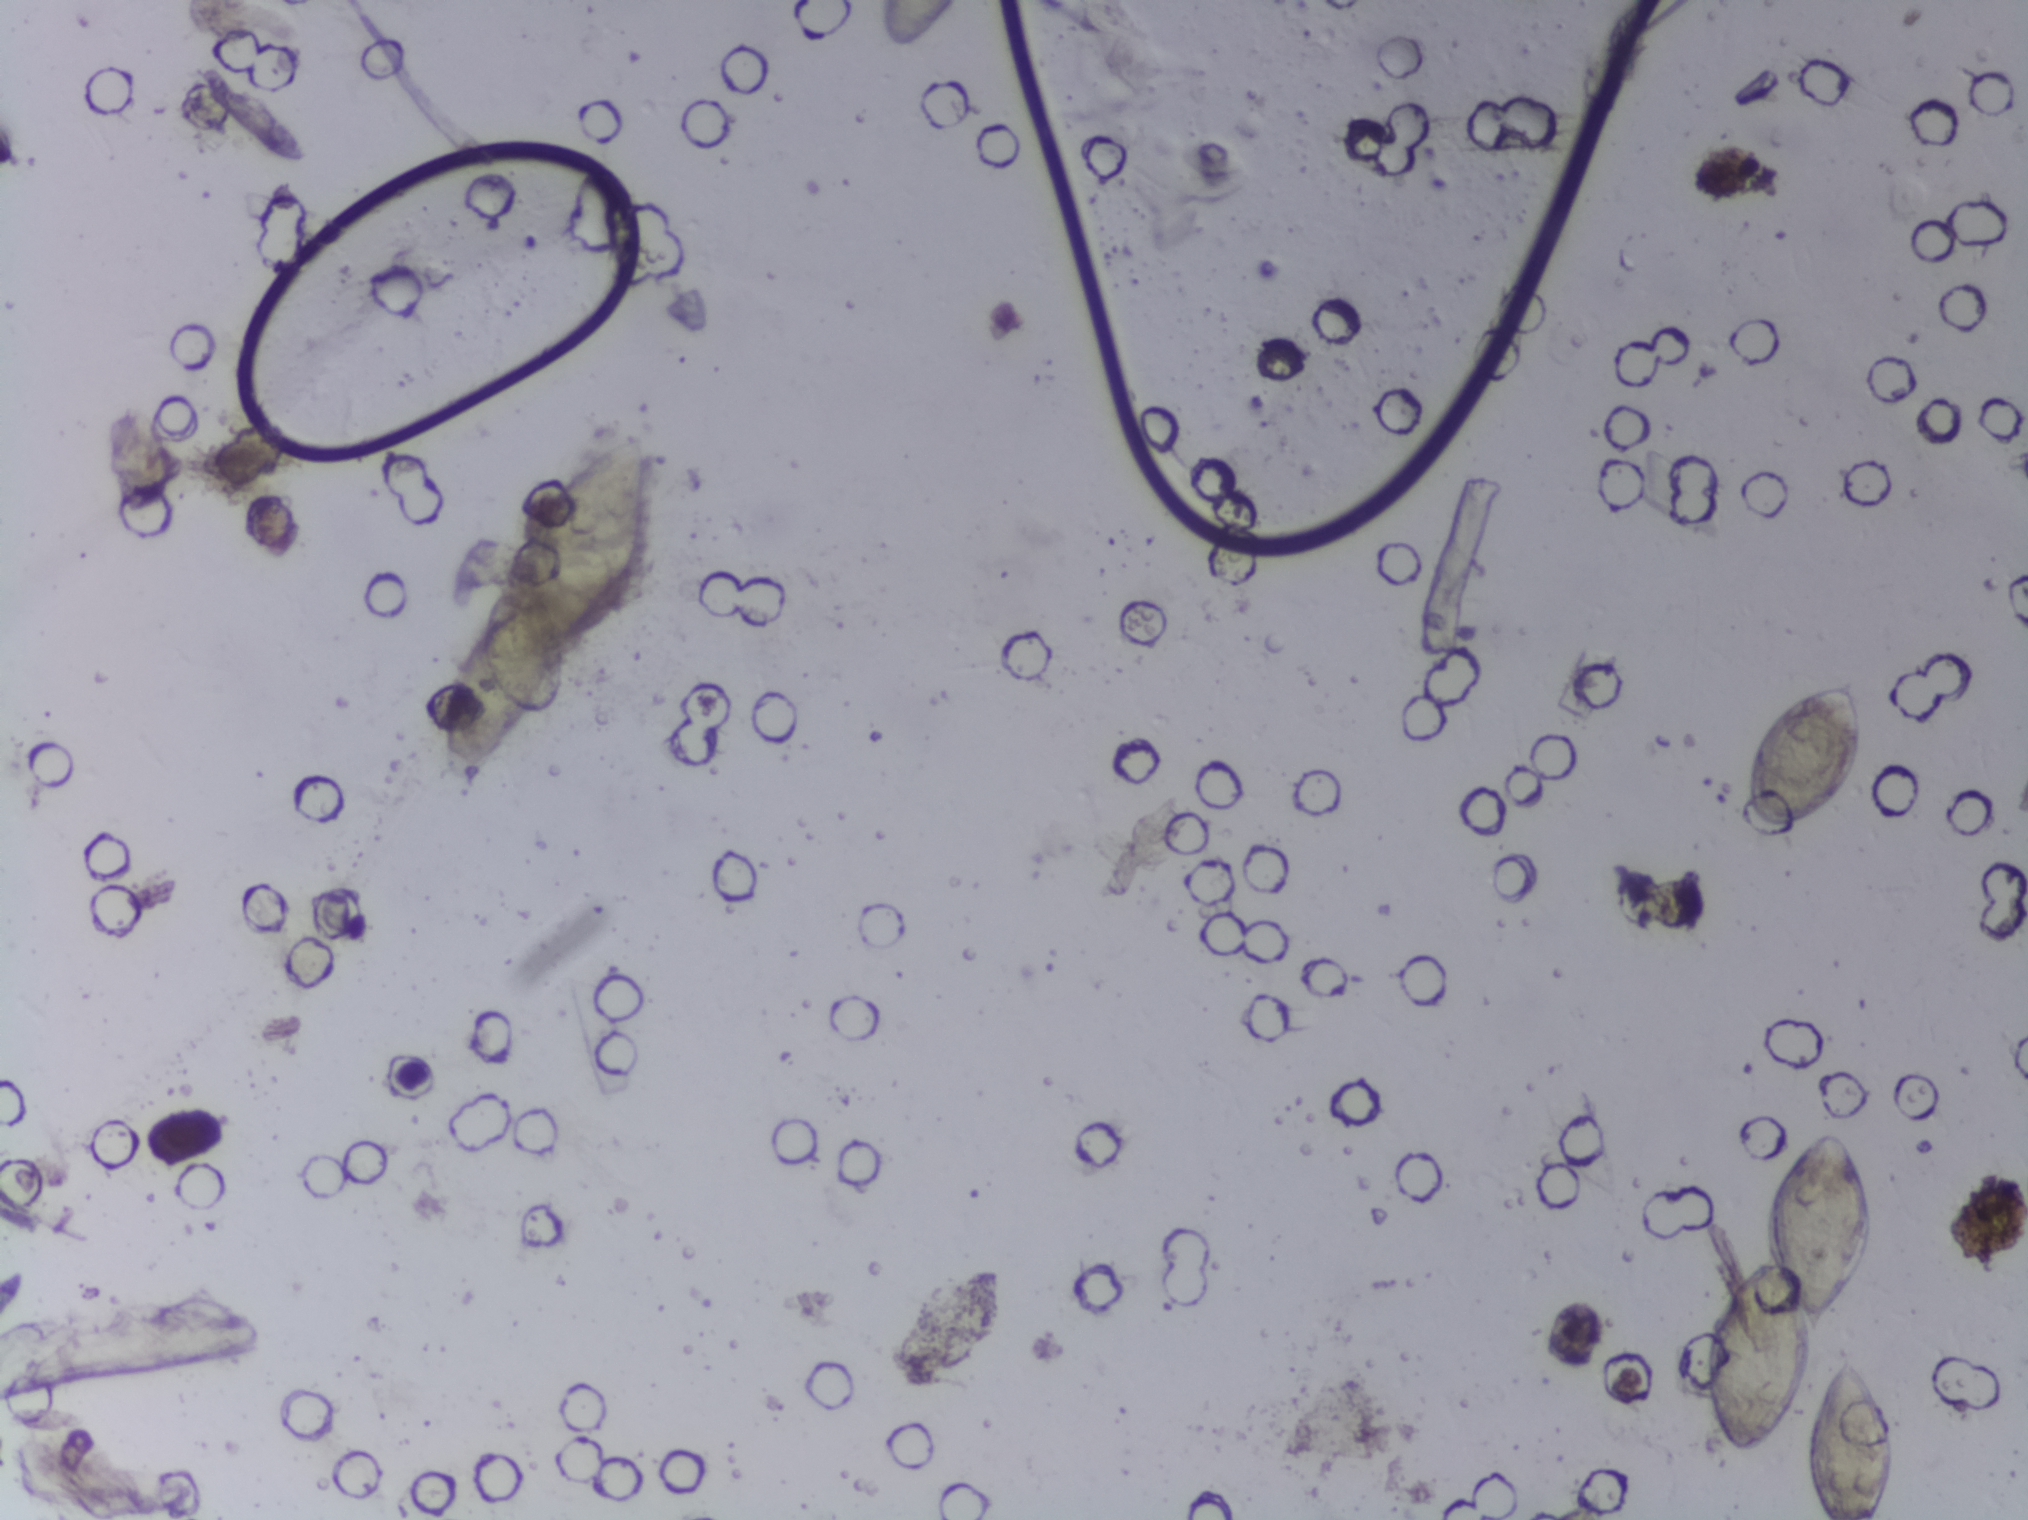
Photograph from an automated digital microscope: urine filter membrane, 4× objective.
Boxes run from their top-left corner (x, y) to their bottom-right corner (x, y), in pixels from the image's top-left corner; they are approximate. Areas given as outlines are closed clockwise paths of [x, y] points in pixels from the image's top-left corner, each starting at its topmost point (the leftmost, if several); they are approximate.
Schistosoma eggs, outlined areas: outline [634, 432], [644, 438], [649, 513], [646, 550], [630, 593], [591, 640], [564, 651], [540, 707], [492, 770], [470, 785], [456, 785], [437, 758], [451, 655], [475, 624], [520, 590], [519, 514], [552, 475]; box (875, 0) to (959, 53) (reaching the top edge of the frame); box (1701, 1129) to (1876, 1462); box (1740, 673) to (1864, 832); box (1802, 1352) to (1894, 1519) (reaching the bottom edge of the frame). An outlined area can hold more than one egg. Any one outlined egg may, rarely, be S. mansoni rather than S. haematobium.